Photomicrograph of a urine filtration membrane, 4× objective.
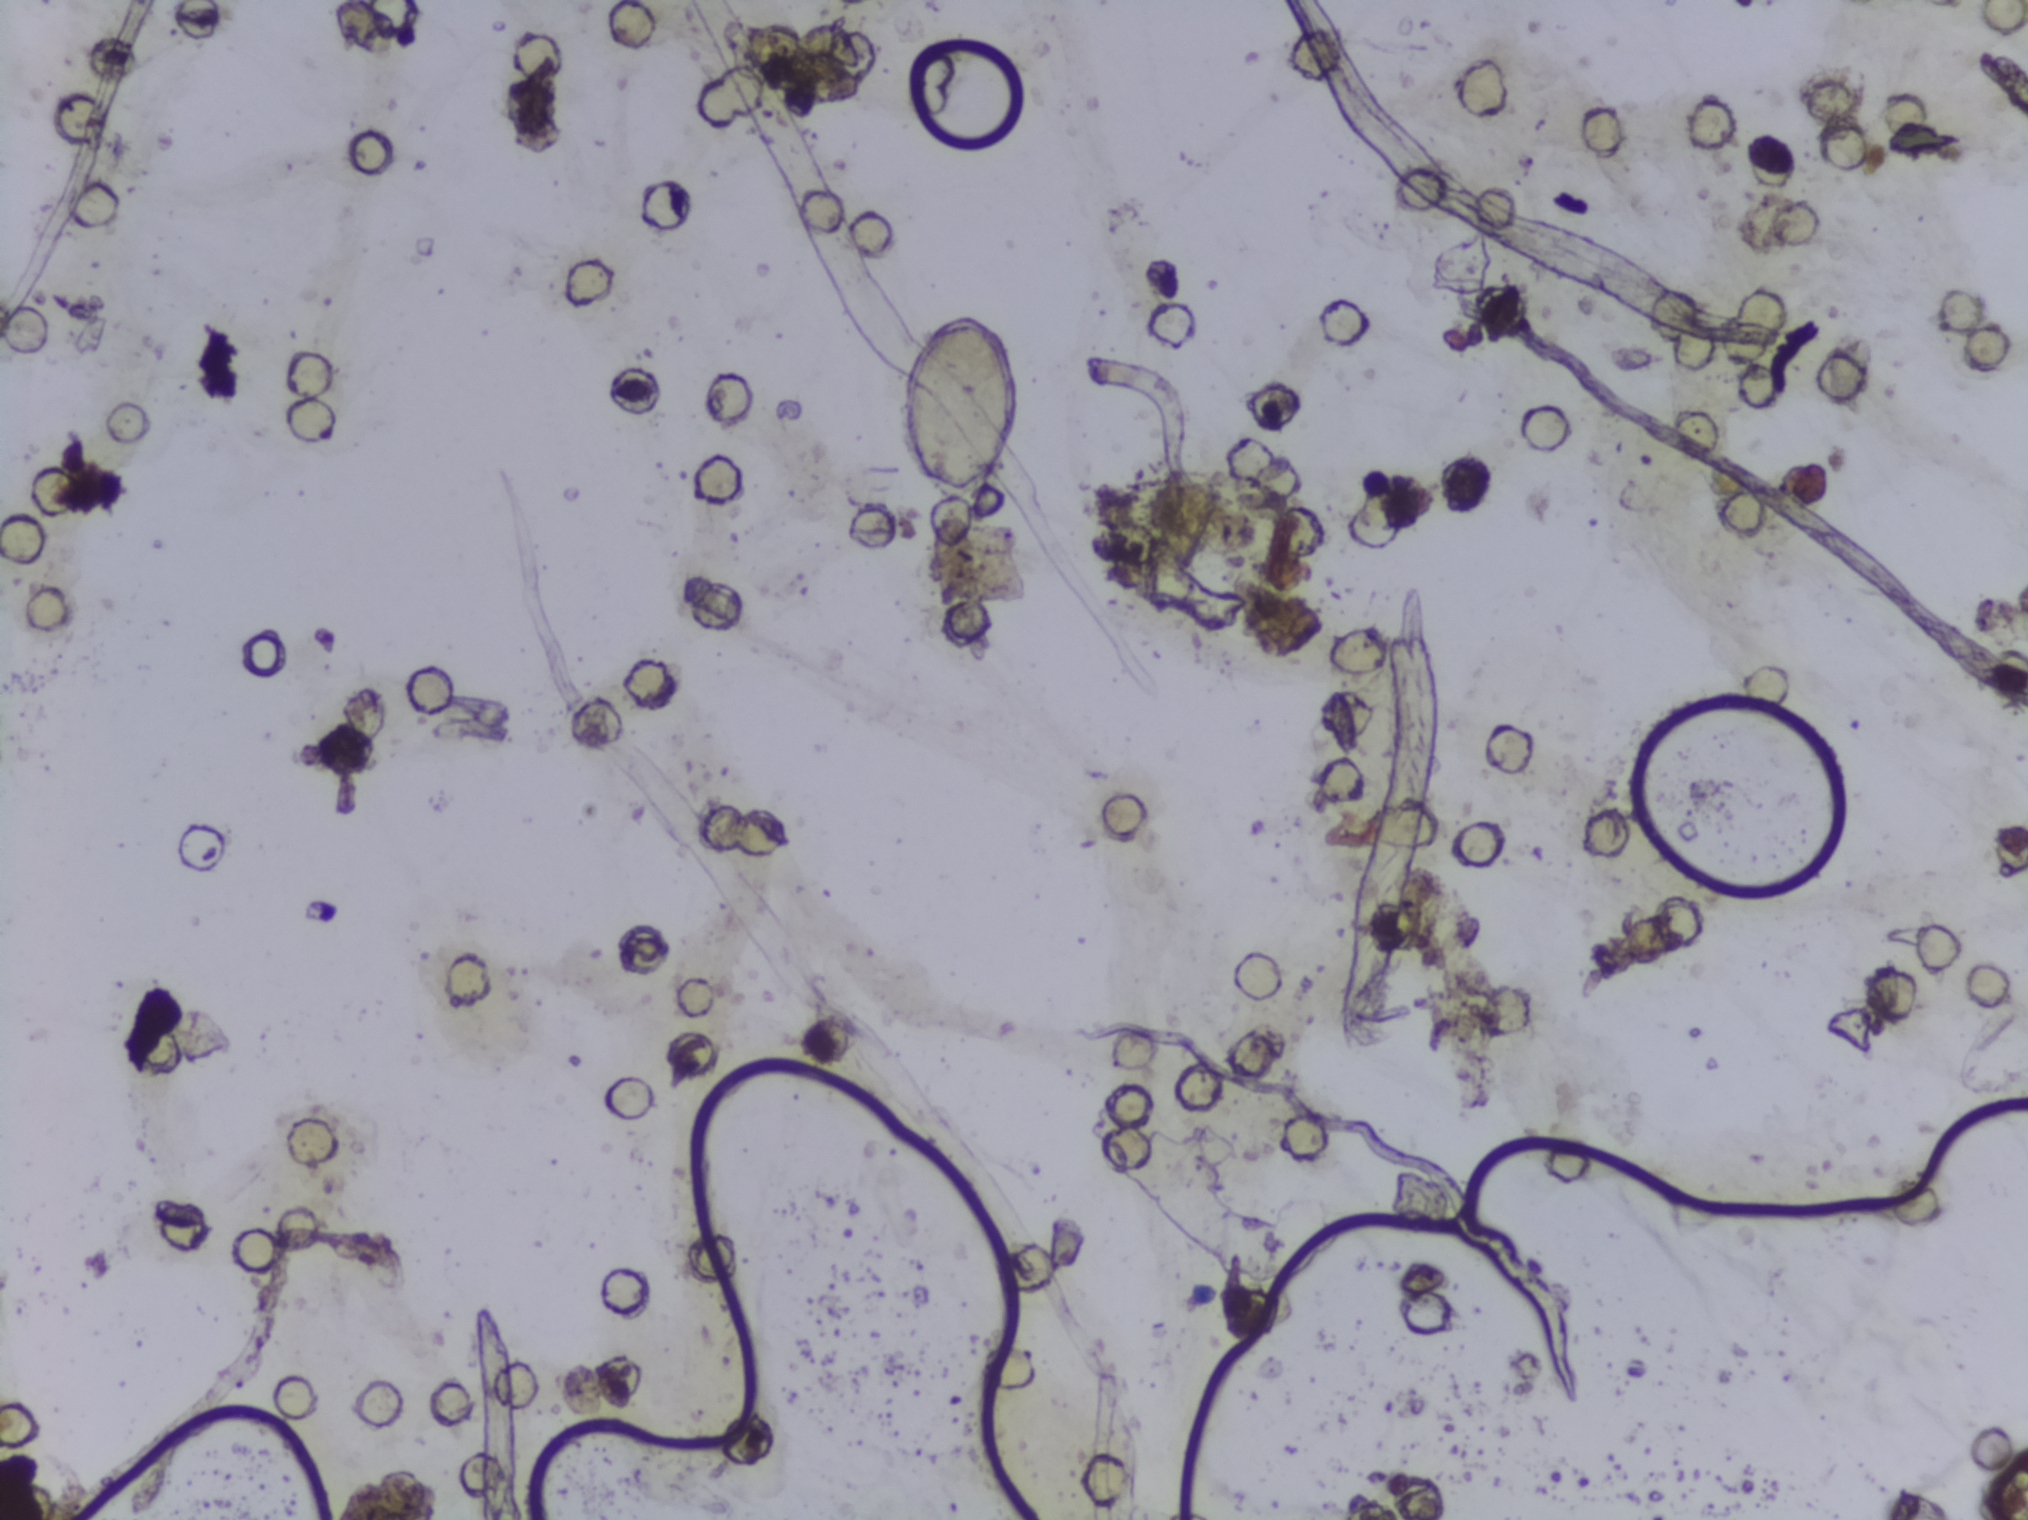
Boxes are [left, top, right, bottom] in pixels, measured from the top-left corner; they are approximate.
One area of this image is outlined as Schistosoma eggs: [898, 308, 1019, 528]. The marked pixels themselves, not the box around them, cover about 0.6% of the image. A single outlined area may contain several eggs.